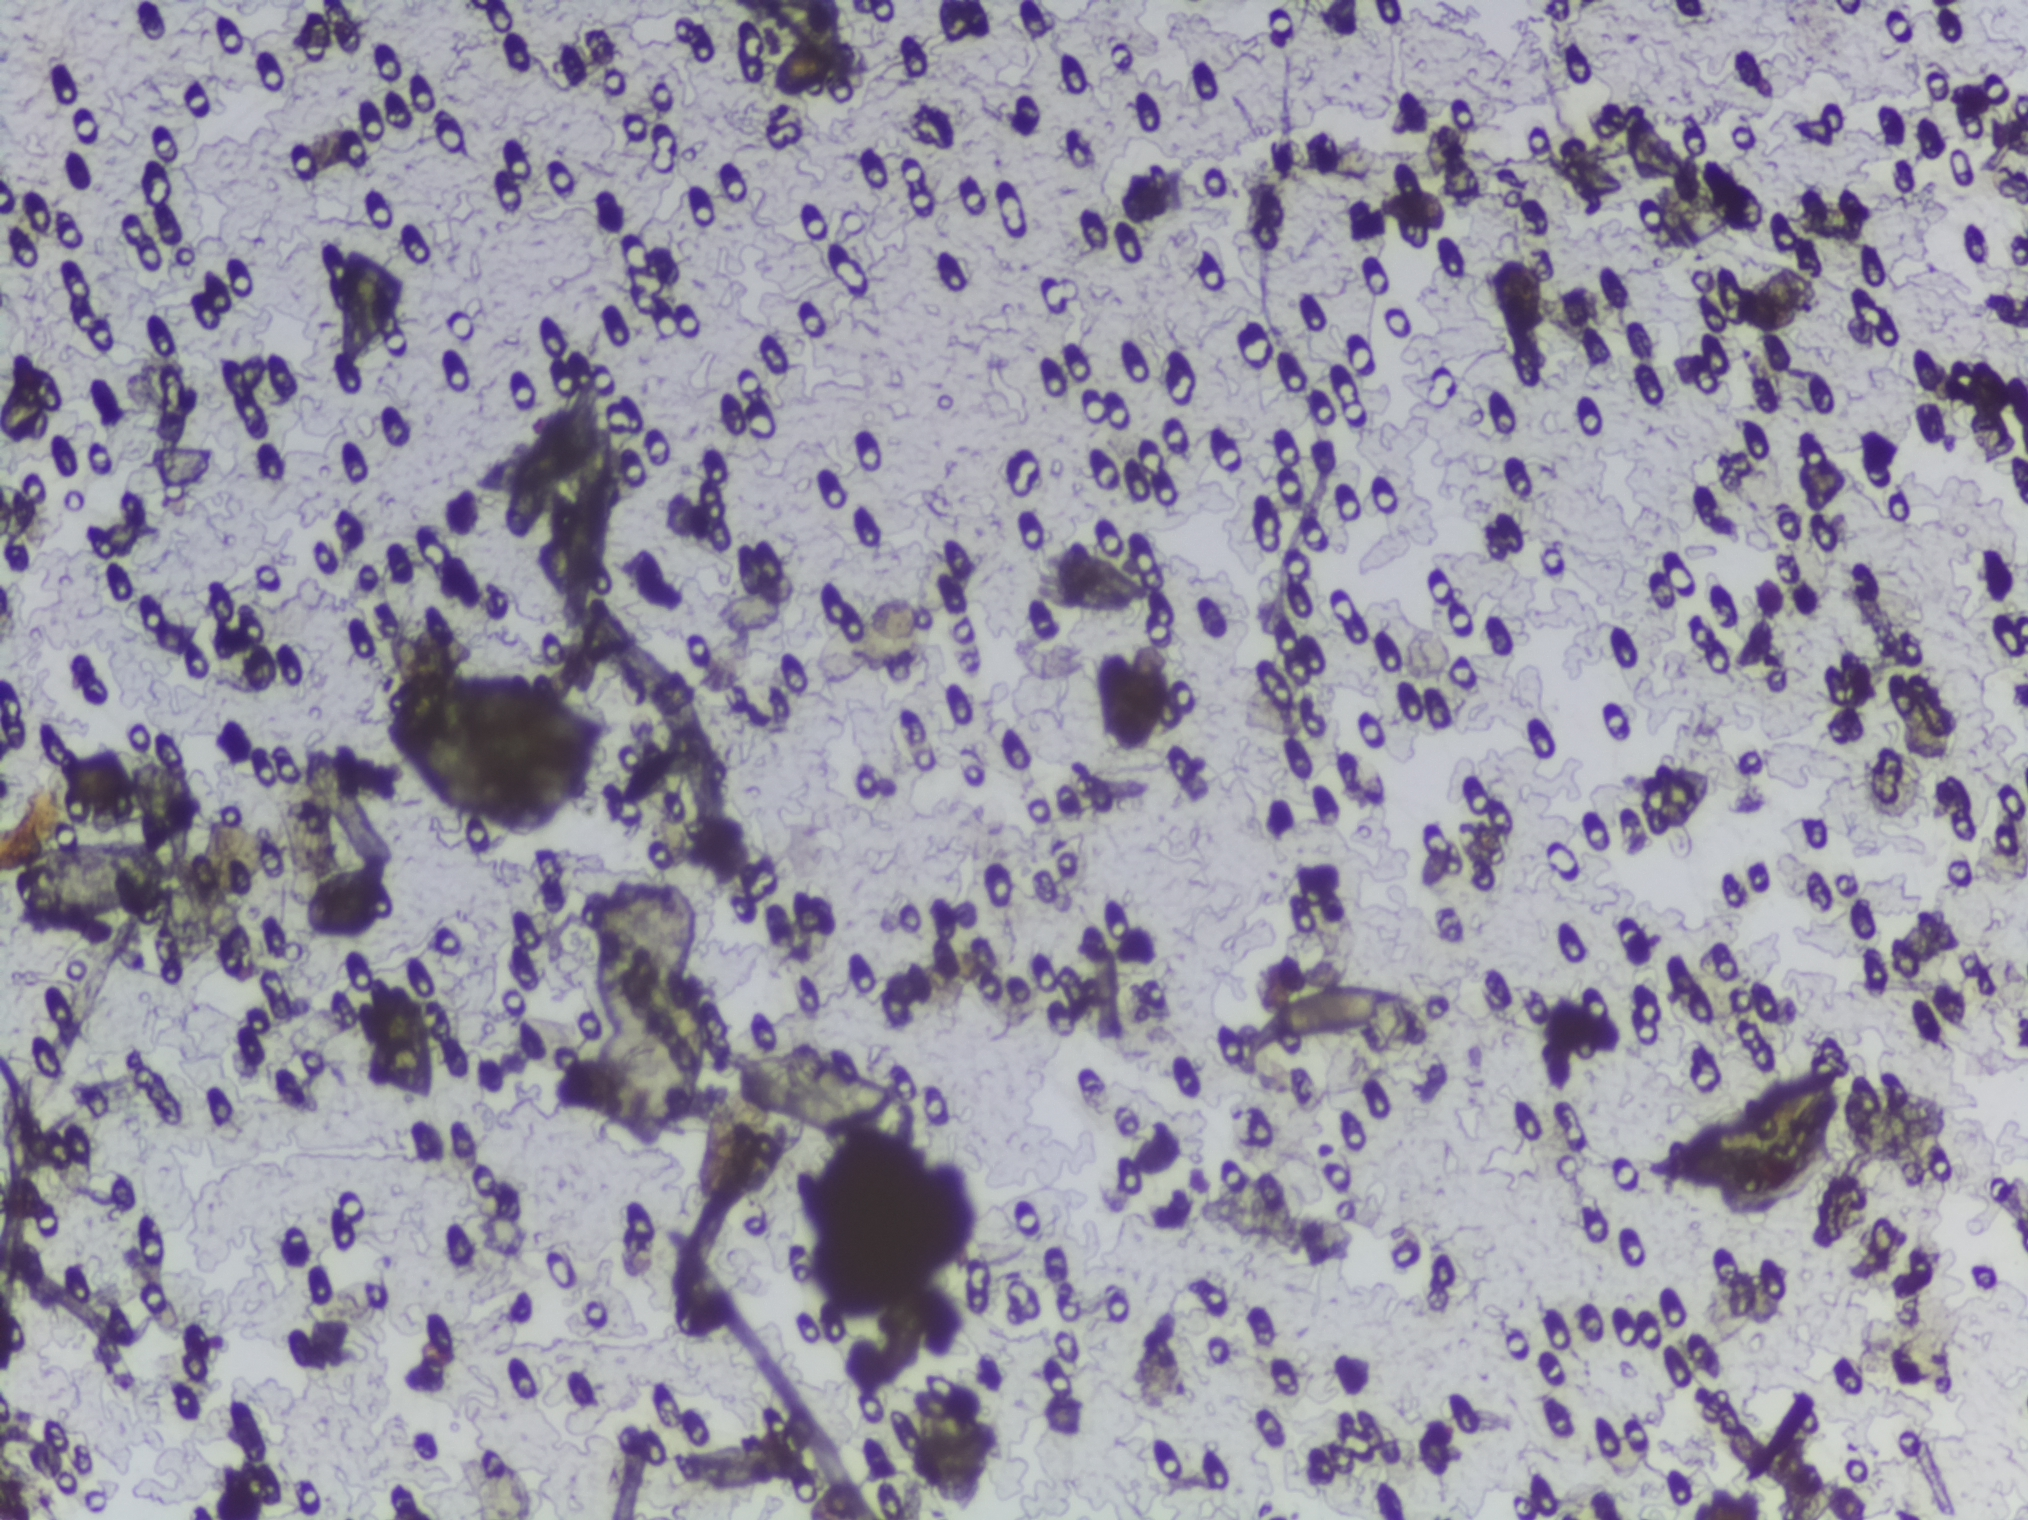
One field of view of a urine filter membrane, 4× objective, 2028 × 1520 pixels. The field of view is about 1.5 mm × 1.1 mm.
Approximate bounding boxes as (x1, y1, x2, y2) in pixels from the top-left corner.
The expert annotation outlines Schistosoma eggs at (14, 839, 174, 920). A single outlined area may contain several eggs.